Urine filtration membrane under a 4× objective, photographed by an automated digital microscope. The field of view is about 1.5 mm × 1.1 mm.
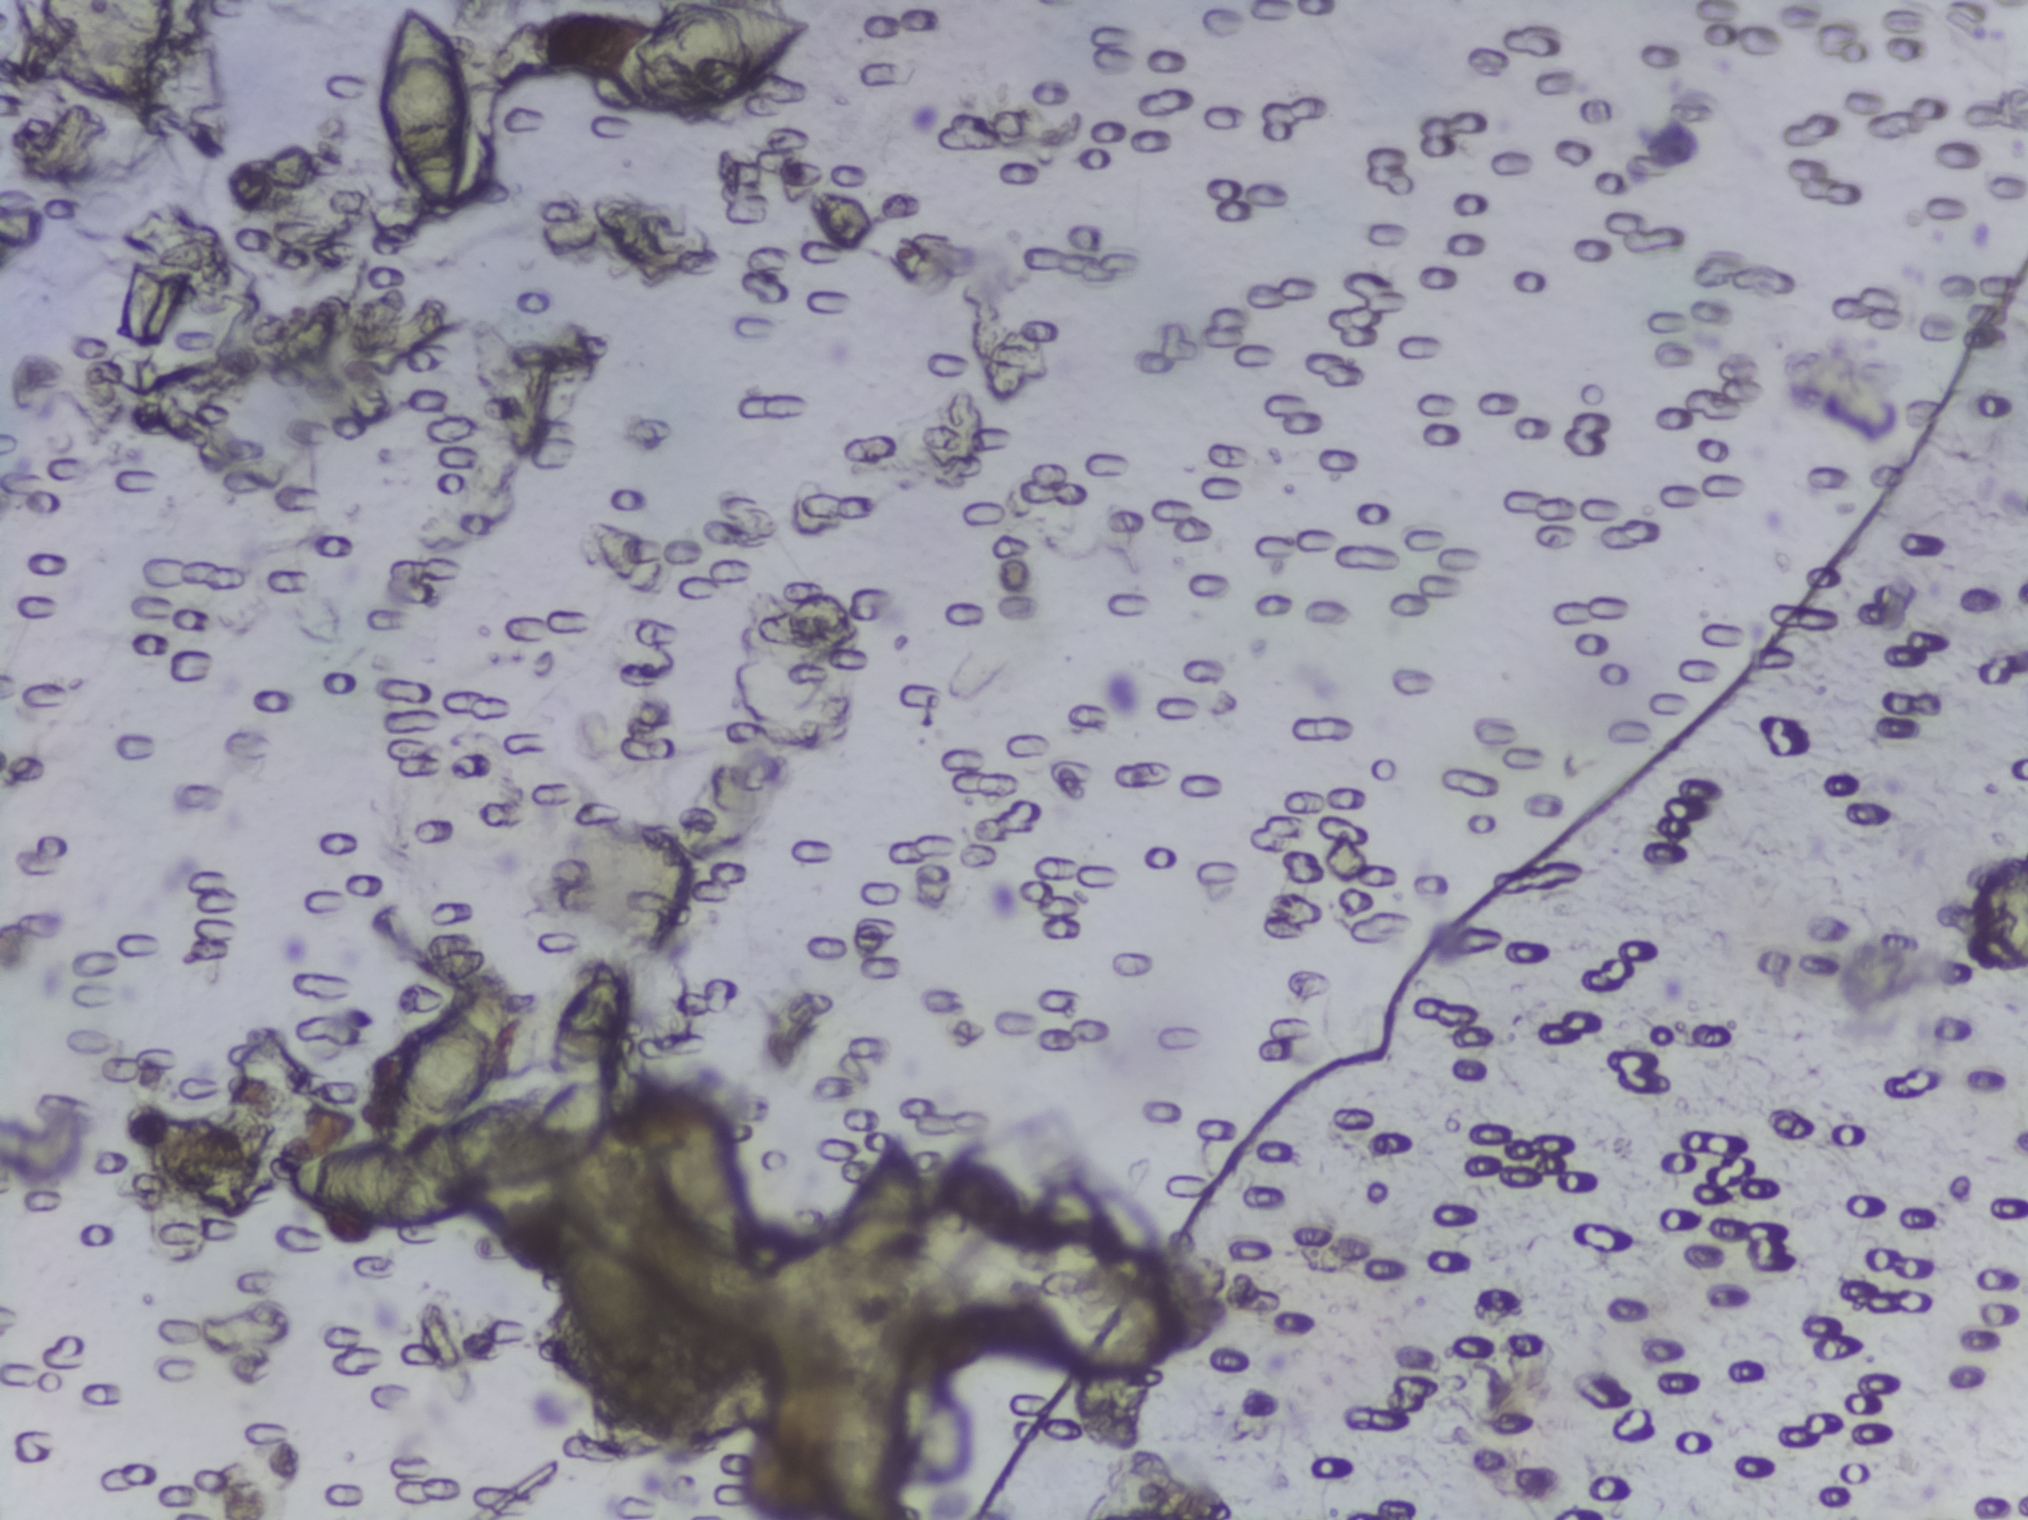
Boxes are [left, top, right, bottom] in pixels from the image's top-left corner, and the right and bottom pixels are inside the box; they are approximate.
{"schistosoma_egg_areas_xyxy_px": [[283, 974, 515, 1230], [374, 0, 477, 218], [545, 1198, 669, 1381], [549, 972, 632, 1075], [589, 0, 814, 126], [827, 1122, 934, 1304]]} Area 2 reaches the top edge of the frame. Area 5 reaches the top edge of the frame.
A single outlined area may contain several eggs.